Photomicrograph of a urine filtration membrane, 4× objective. The field of view is about 1.5 mm × 1.1 mm.
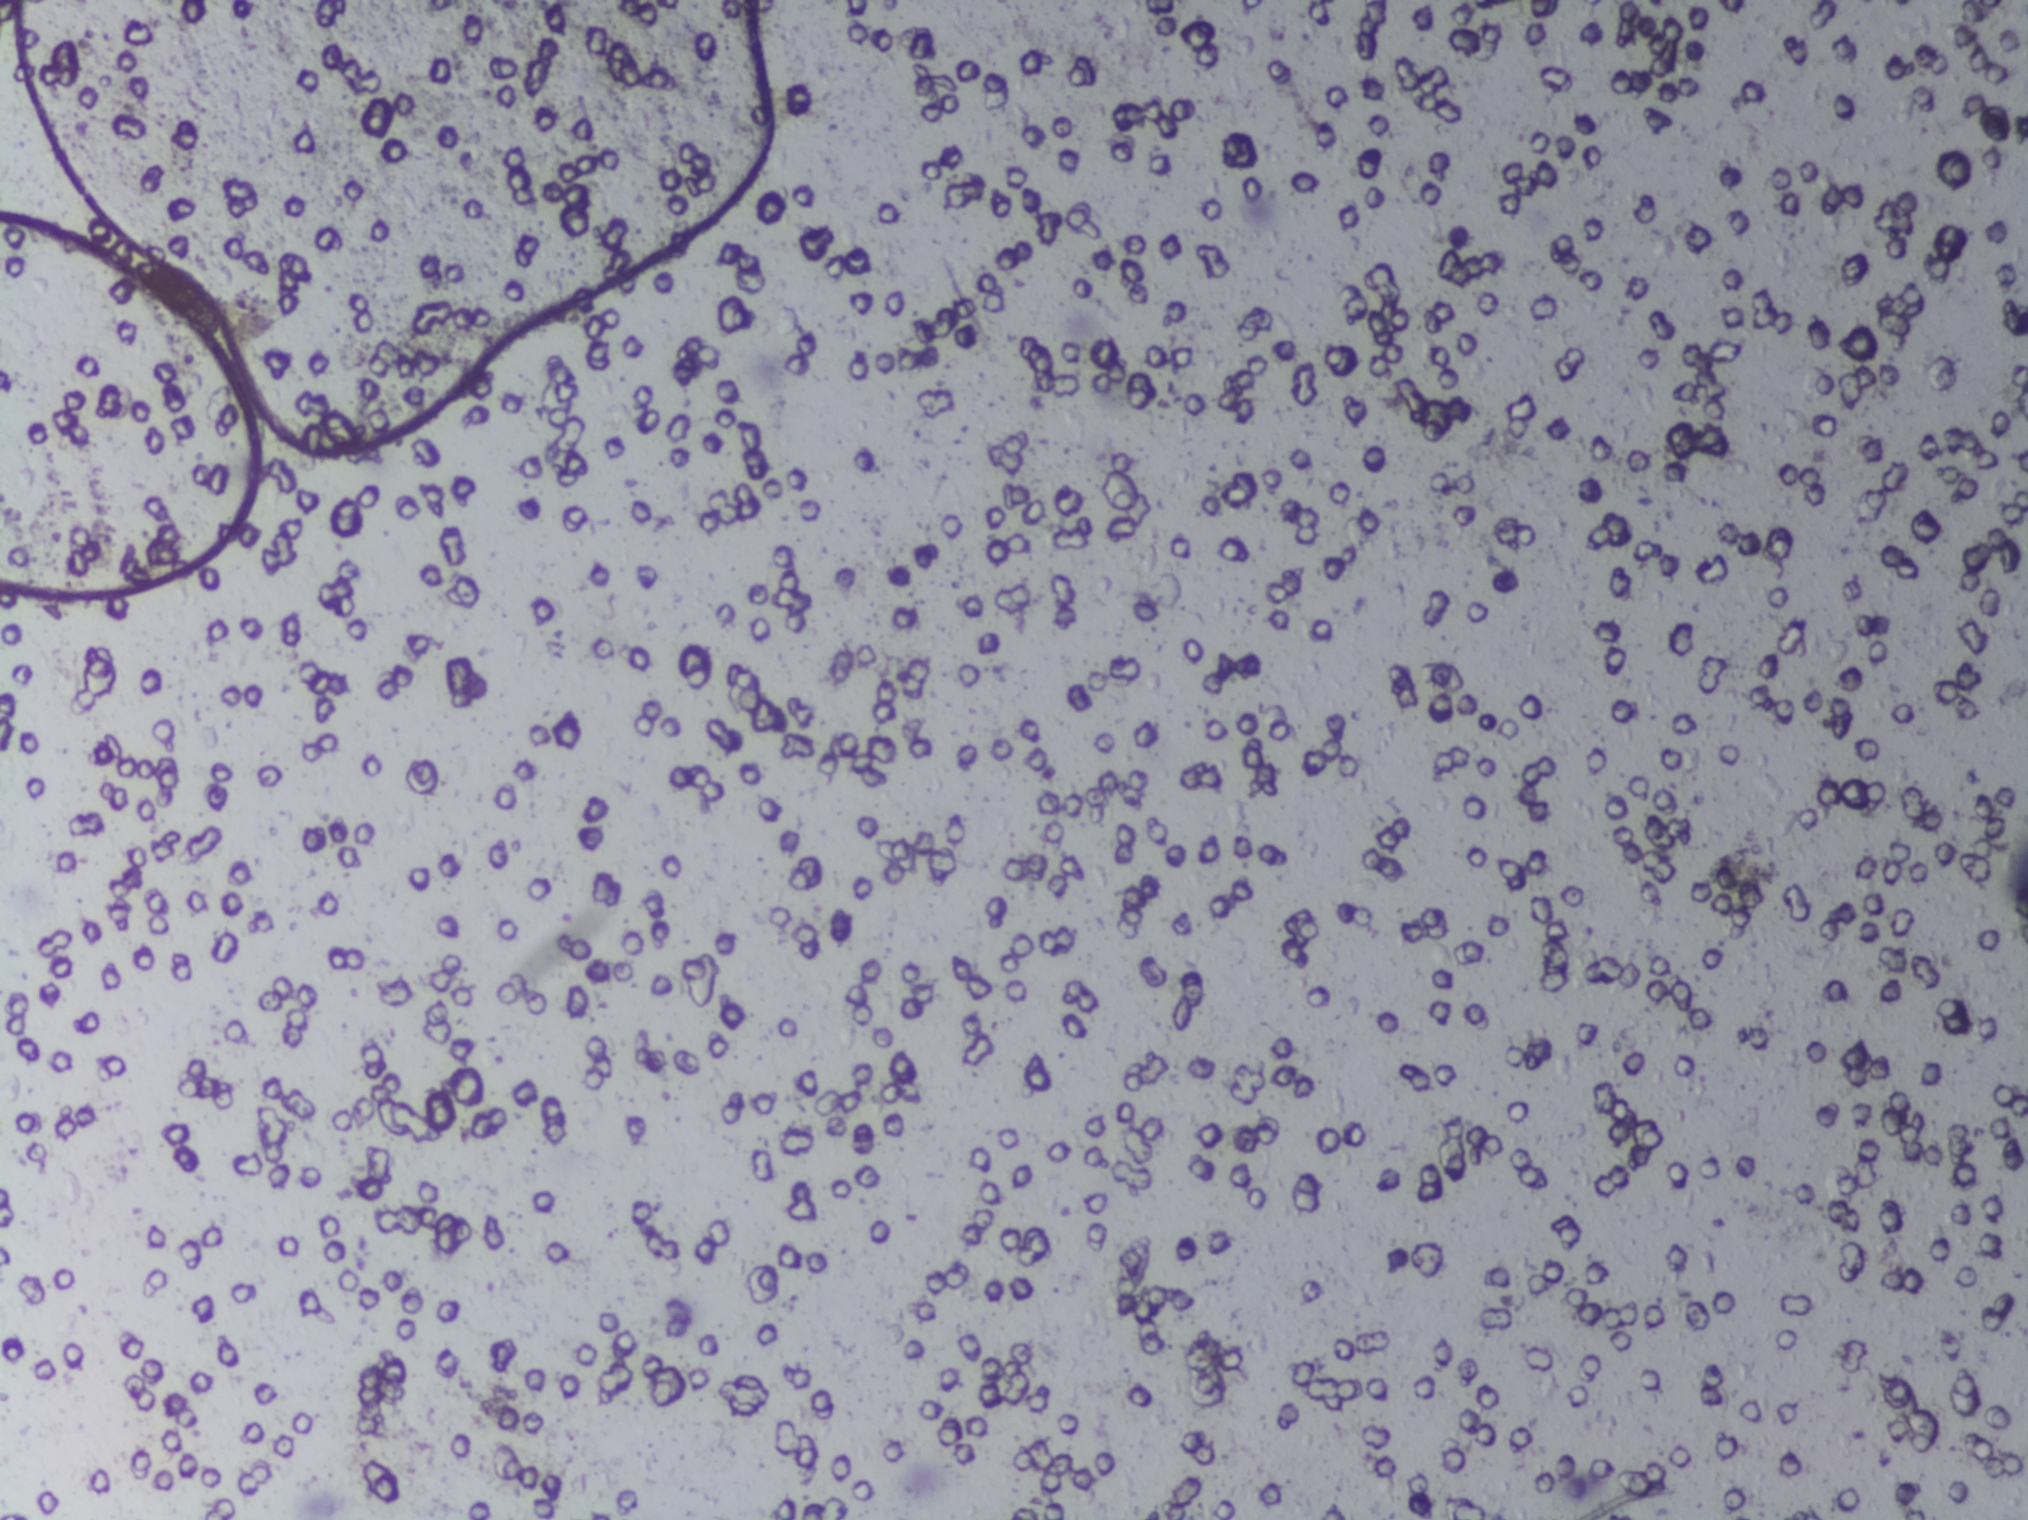
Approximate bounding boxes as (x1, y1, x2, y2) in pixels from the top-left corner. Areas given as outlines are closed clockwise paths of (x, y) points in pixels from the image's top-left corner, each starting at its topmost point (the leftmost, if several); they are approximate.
No Schistosoma egg is outlined in this image's expert annotation.